Urine filtration membrane under a 4× objective, photographed by an automated digital microscope. The image covers about 1.5 × 1.1 mm of the membrane.
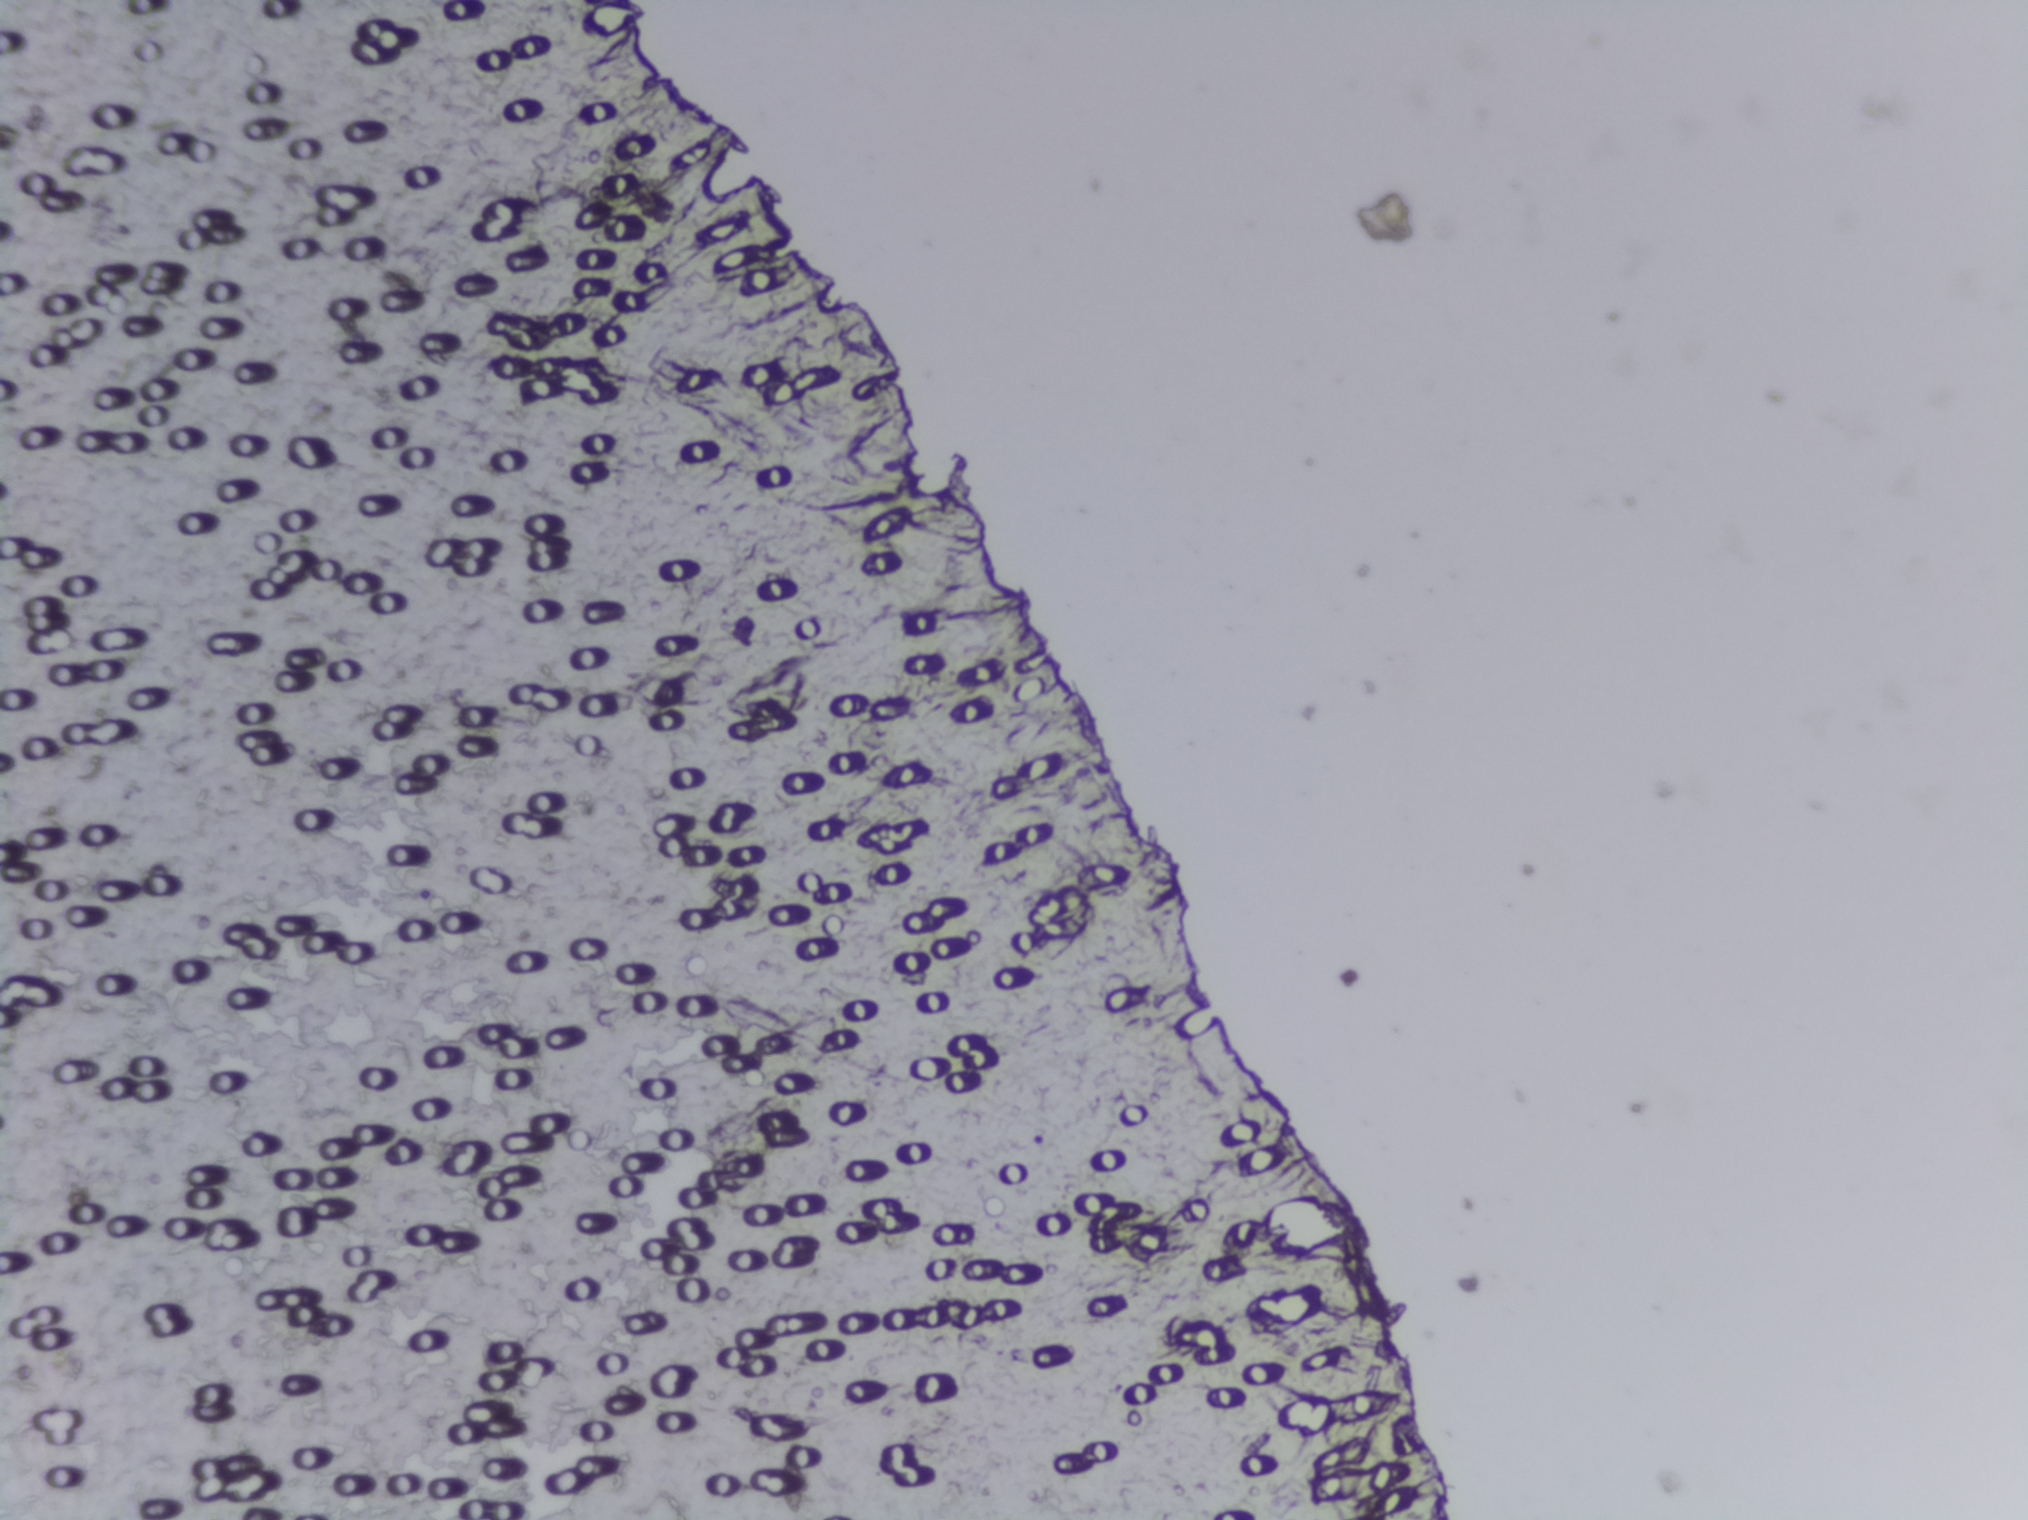
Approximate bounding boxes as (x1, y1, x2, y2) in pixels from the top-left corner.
The expert annotation marks no Schistosoma egg in this field of view.